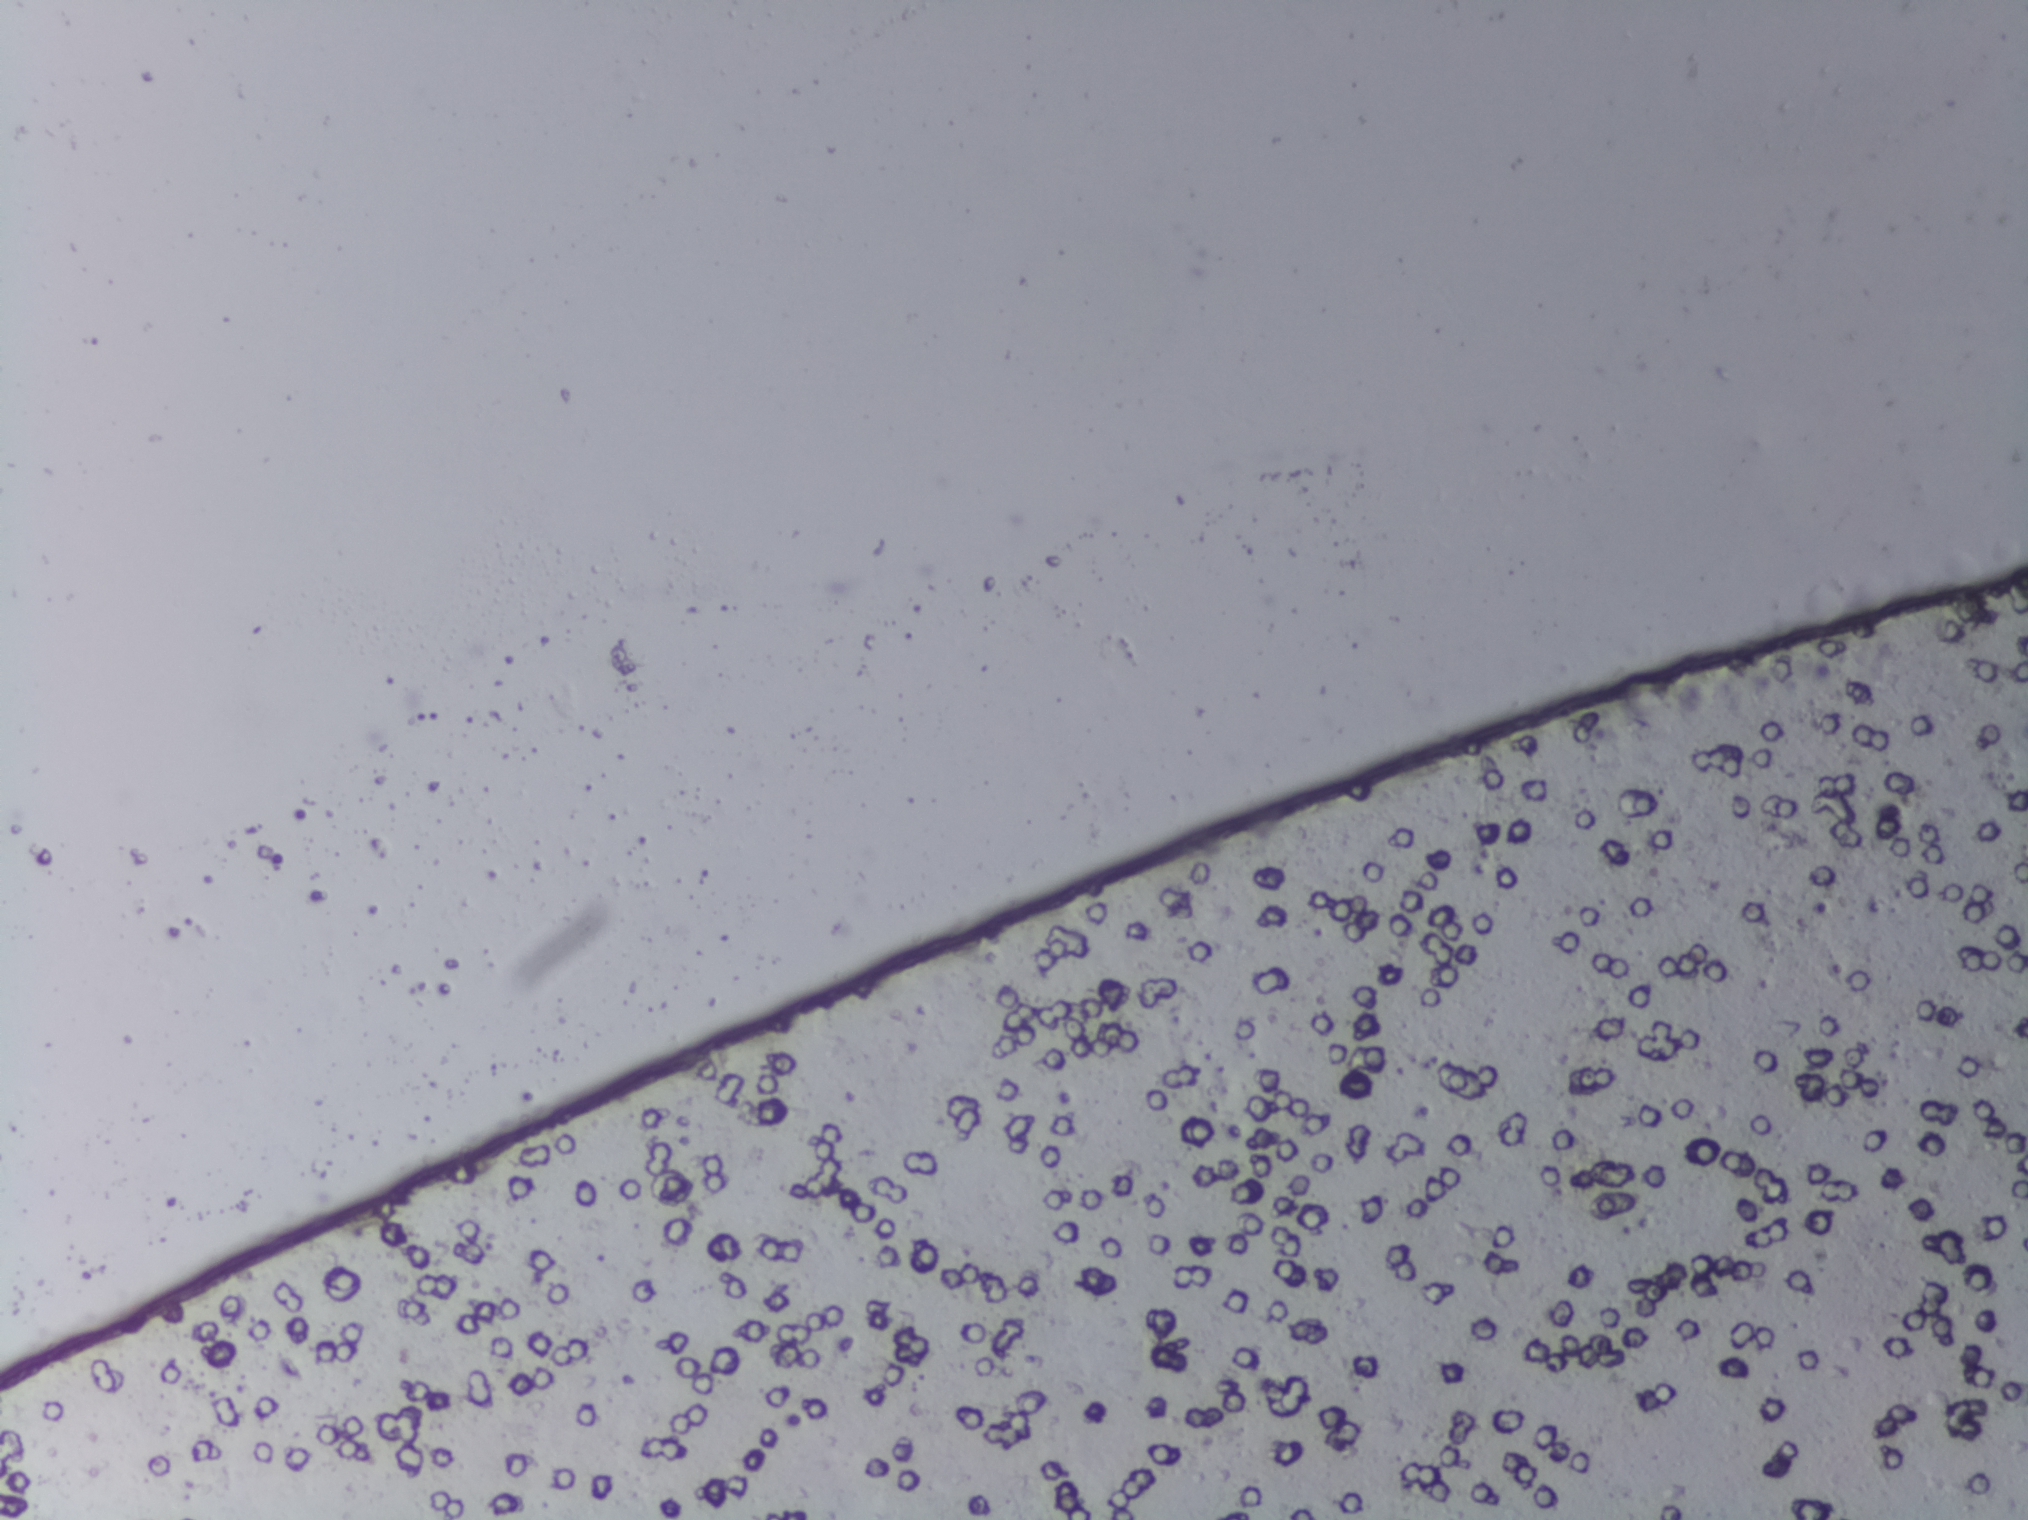
Urine filter membrane photographed through a 4× microscope objective.
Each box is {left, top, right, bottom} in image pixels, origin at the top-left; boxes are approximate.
No Schistosoma egg is outlined in this image's expert annotation.